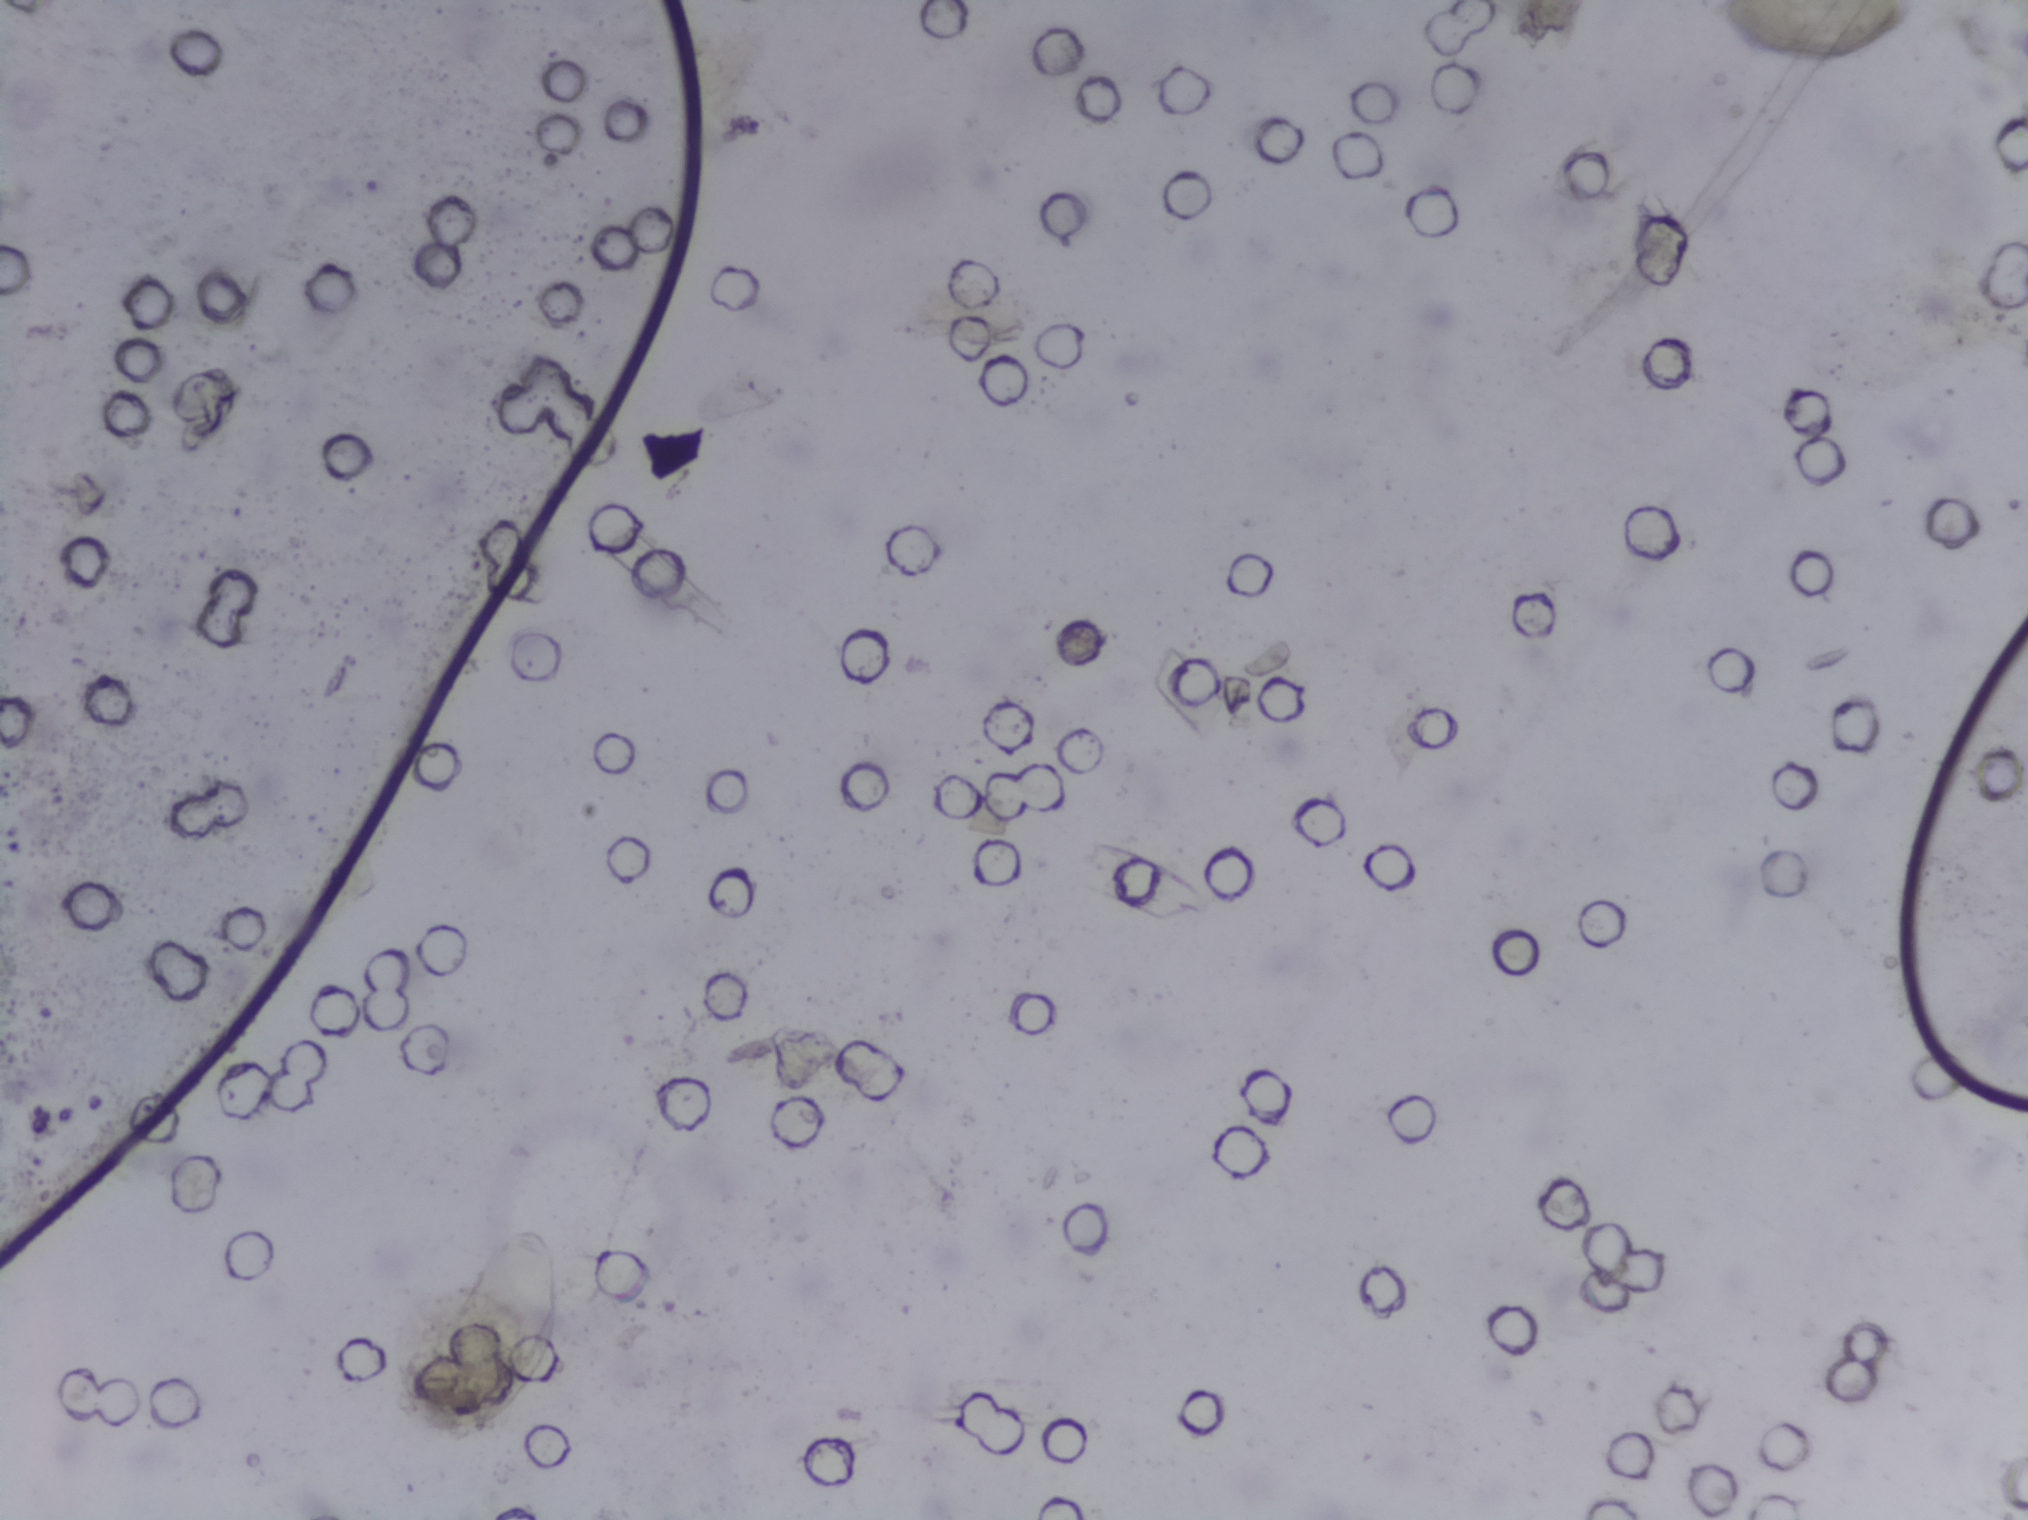
Urine filter membrane photographed through a 4× microscope objective.
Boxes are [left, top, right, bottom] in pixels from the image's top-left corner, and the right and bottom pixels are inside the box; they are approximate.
{"schistosoma_egg_areas_xyxy_px": [[451, 1223, 561, 1439], [1711, 0, 1924, 66]]} Area 2 reaches the top edge of the frame.
A single outlined area may contain several eggs.